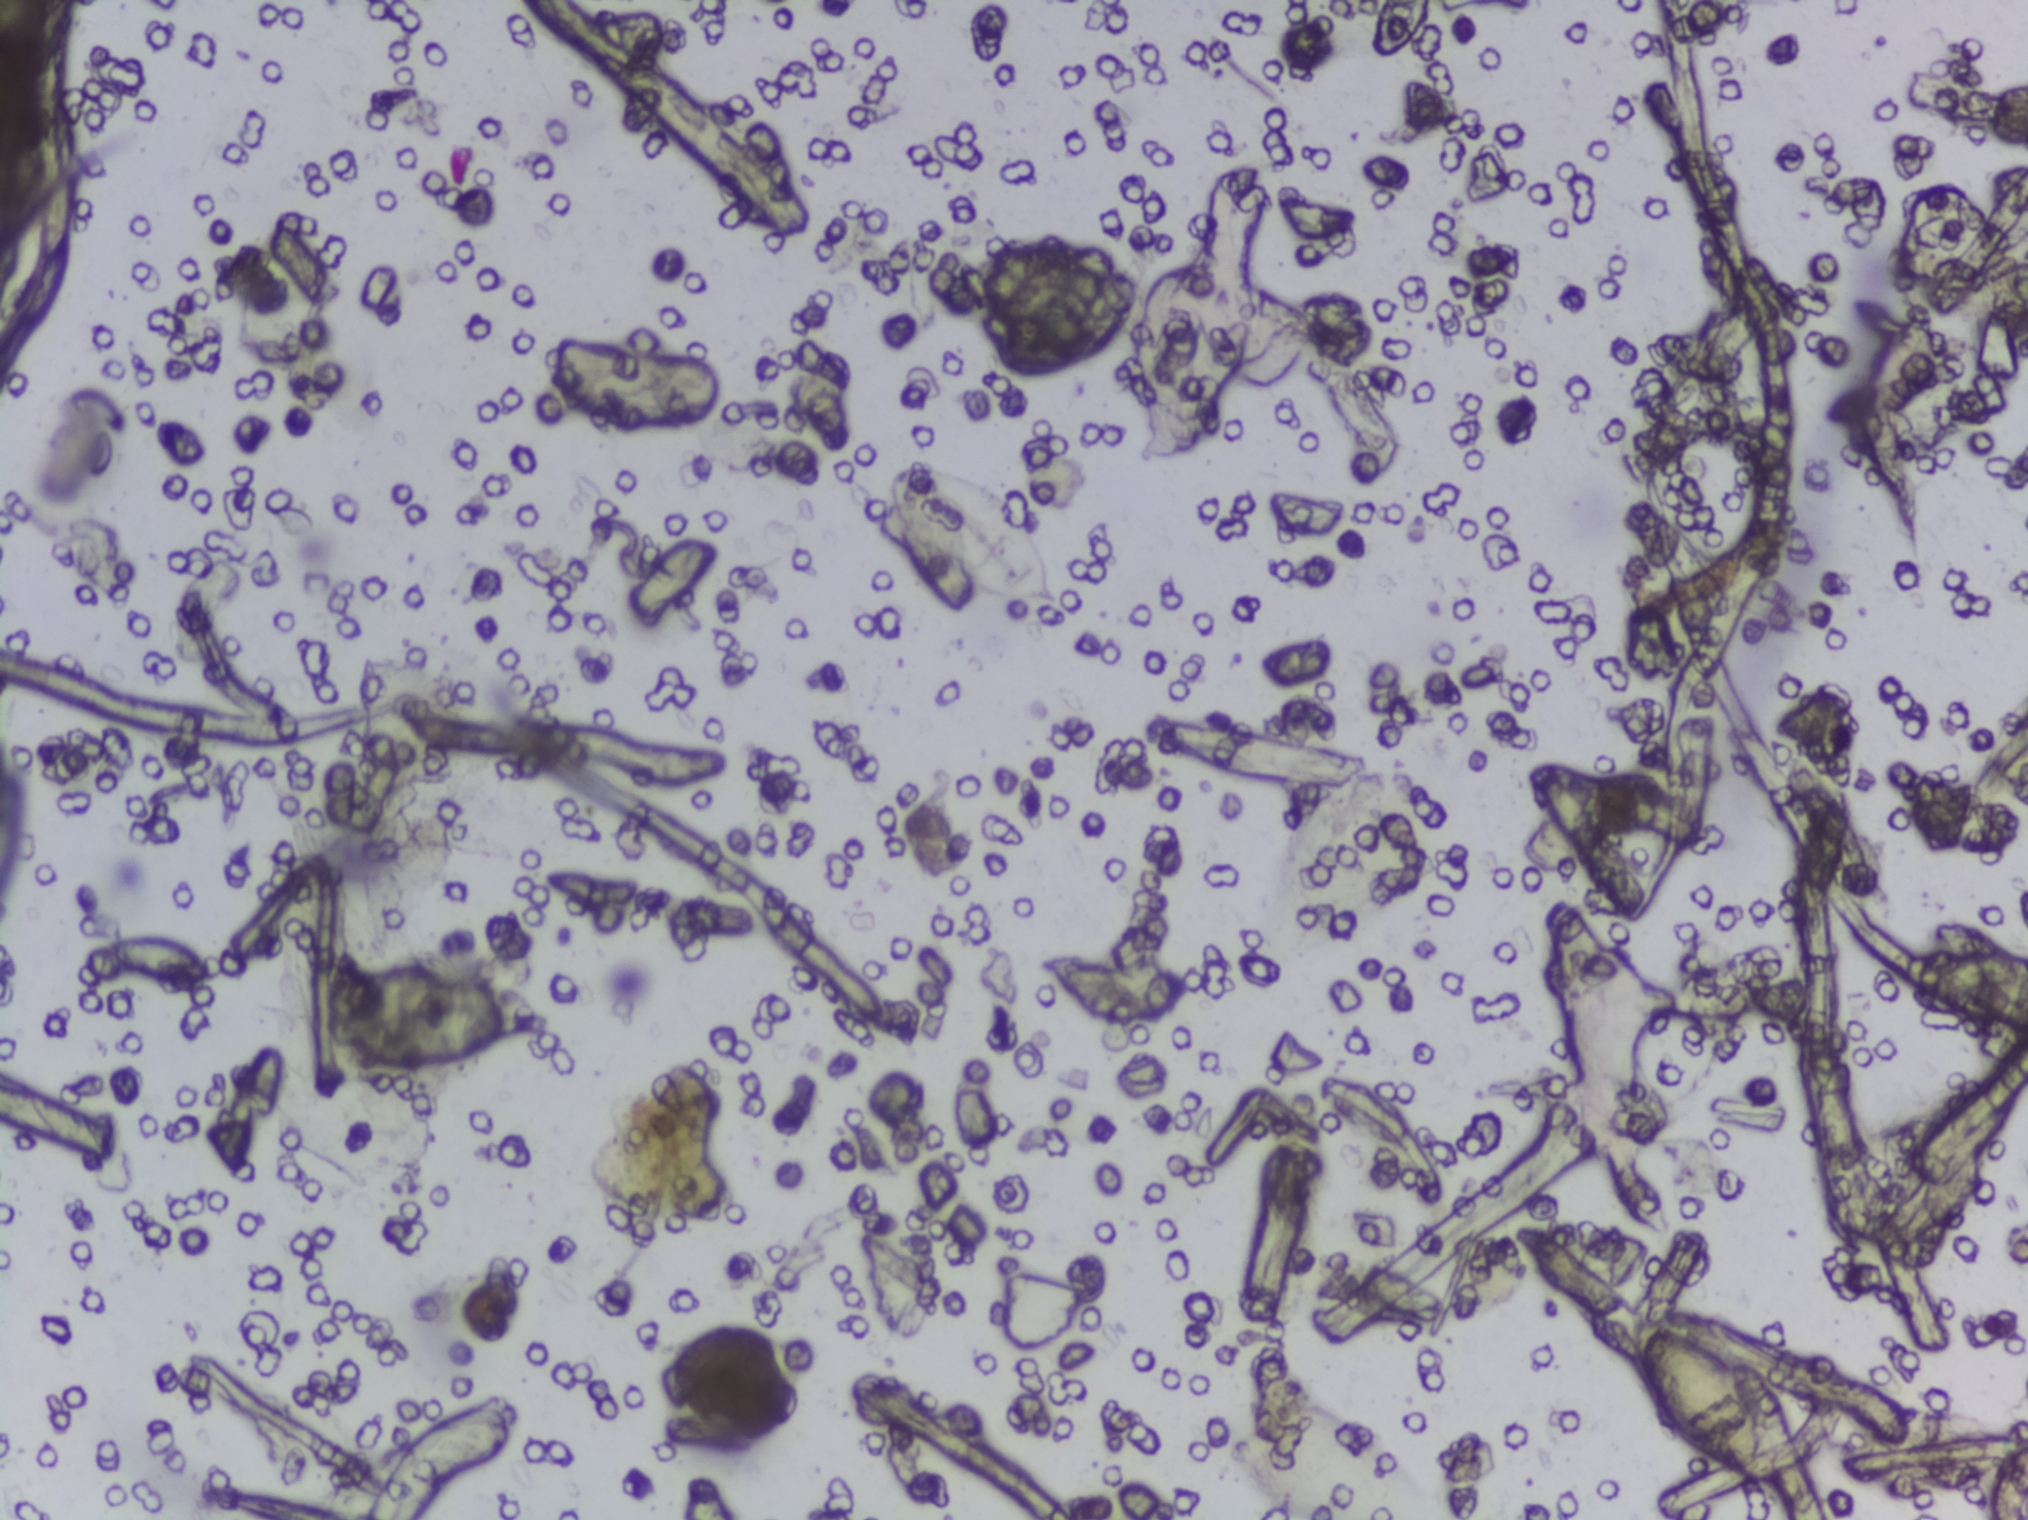
Photograph from an automated digital microscope: urine filter membrane, 4× objective.
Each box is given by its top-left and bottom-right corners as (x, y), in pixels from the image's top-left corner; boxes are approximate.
Areas outlined as Schistosoma eggs, left to right:
1. top-left (883, 464), bottom-right (1059, 604)
2. top-left (1632, 1322), bottom-right (1773, 1489)
An outlined area can hold more than one egg.